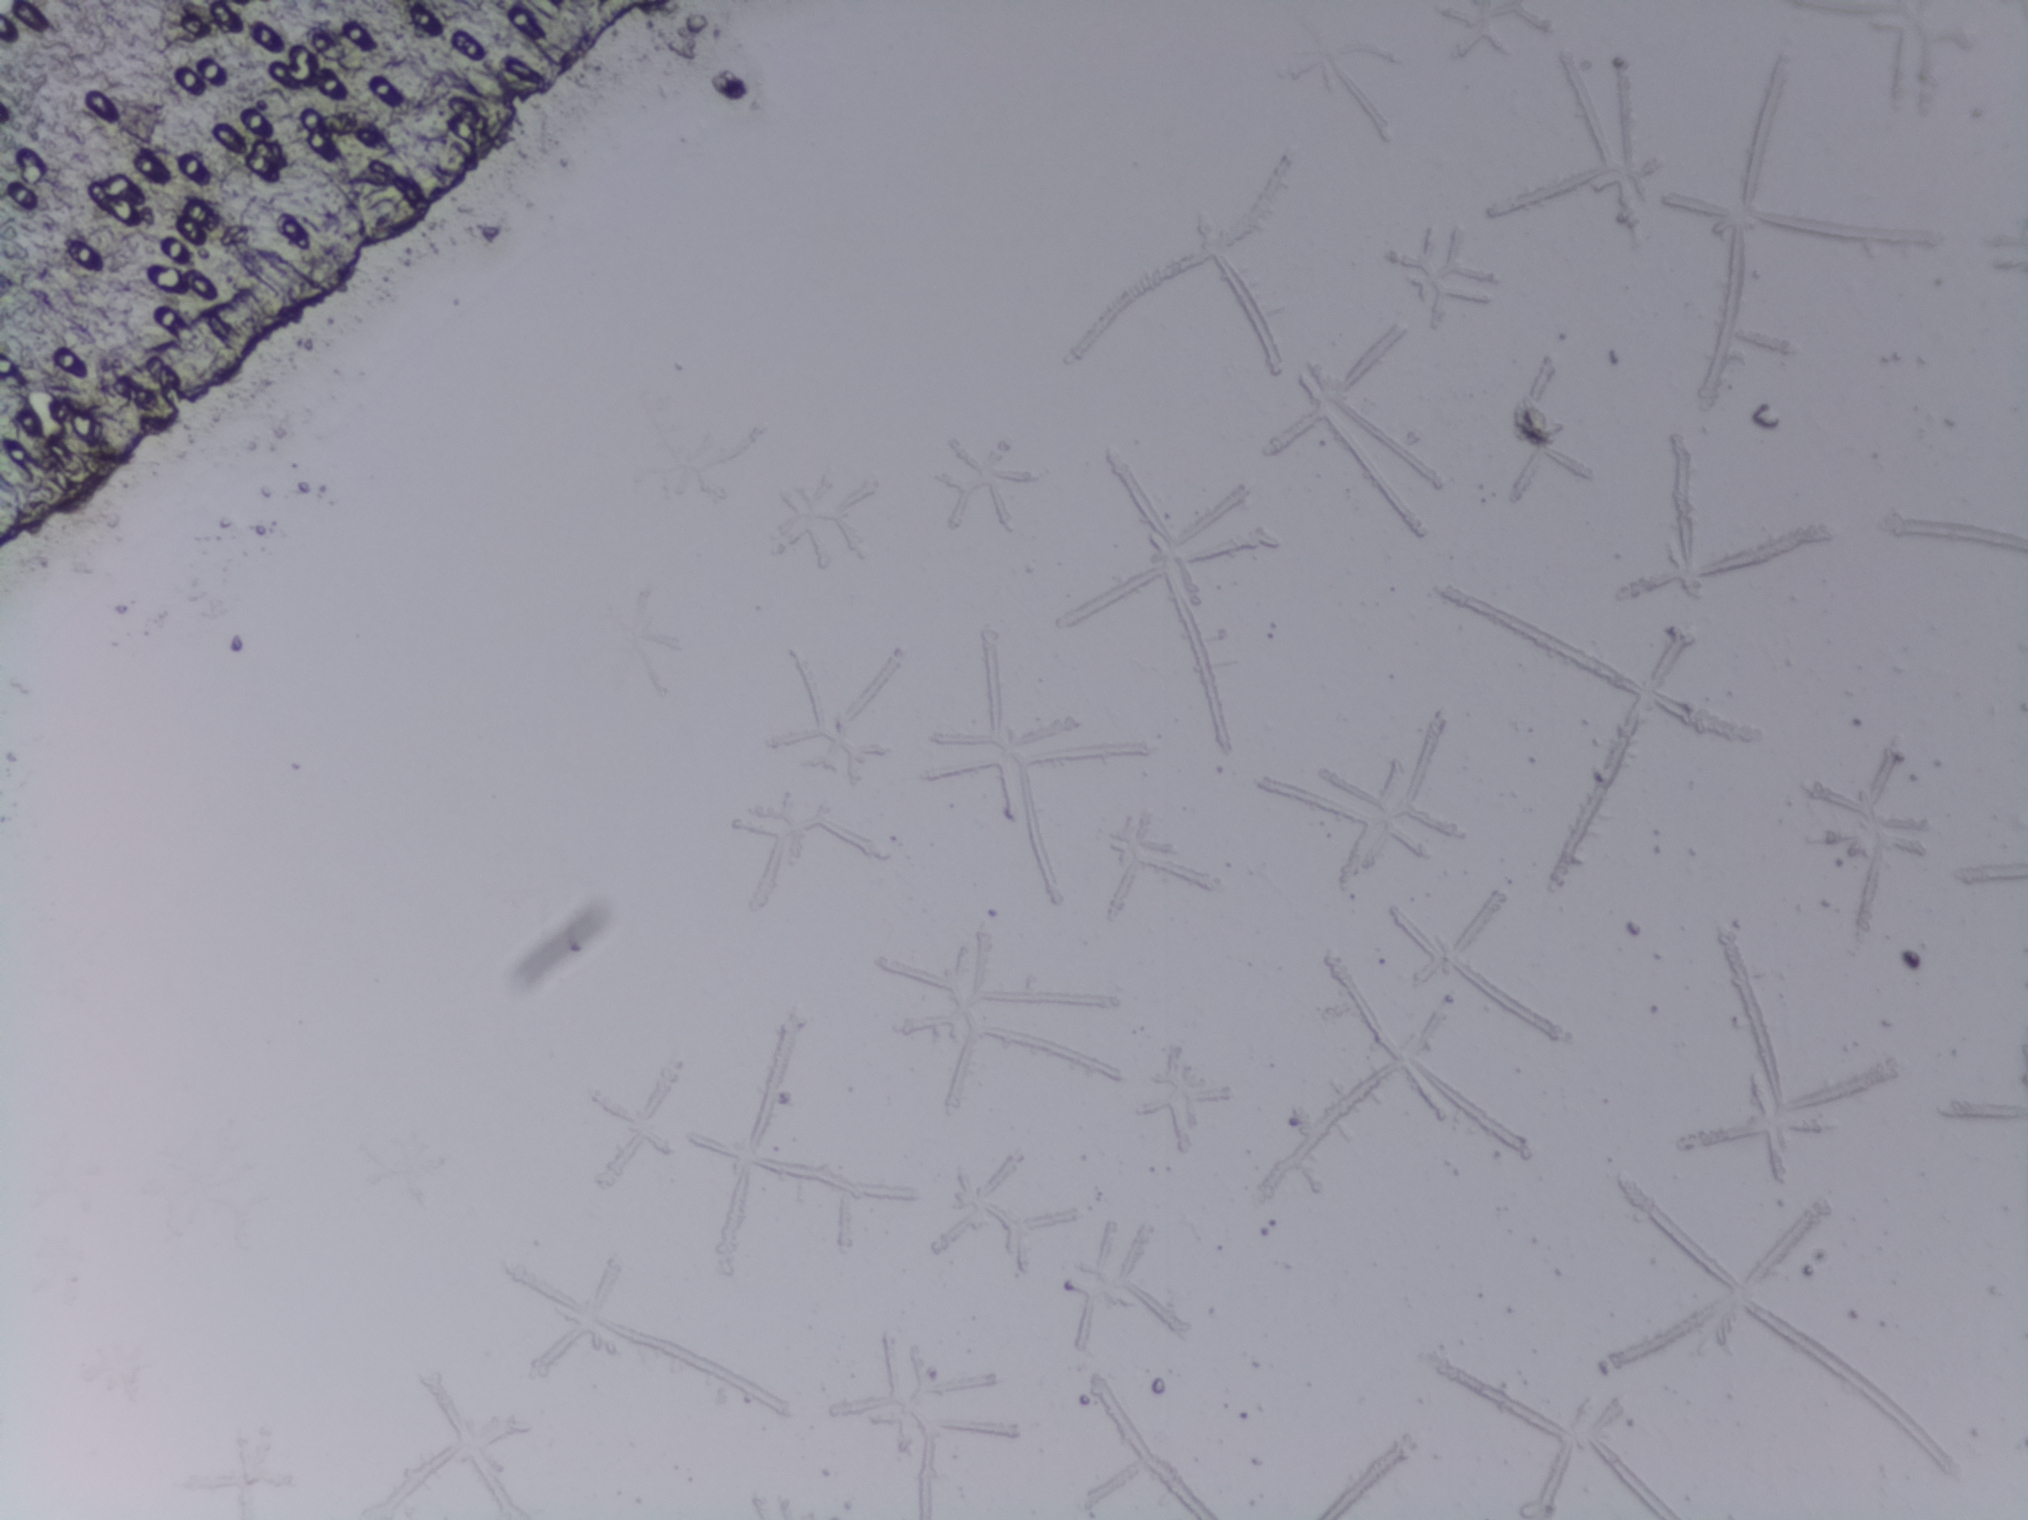
Photograph from an automated digital microscope: urine filter membrane, 4× objective.
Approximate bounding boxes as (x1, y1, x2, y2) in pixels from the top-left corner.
The expert annotation marks no Schistosoma egg in this field of view.